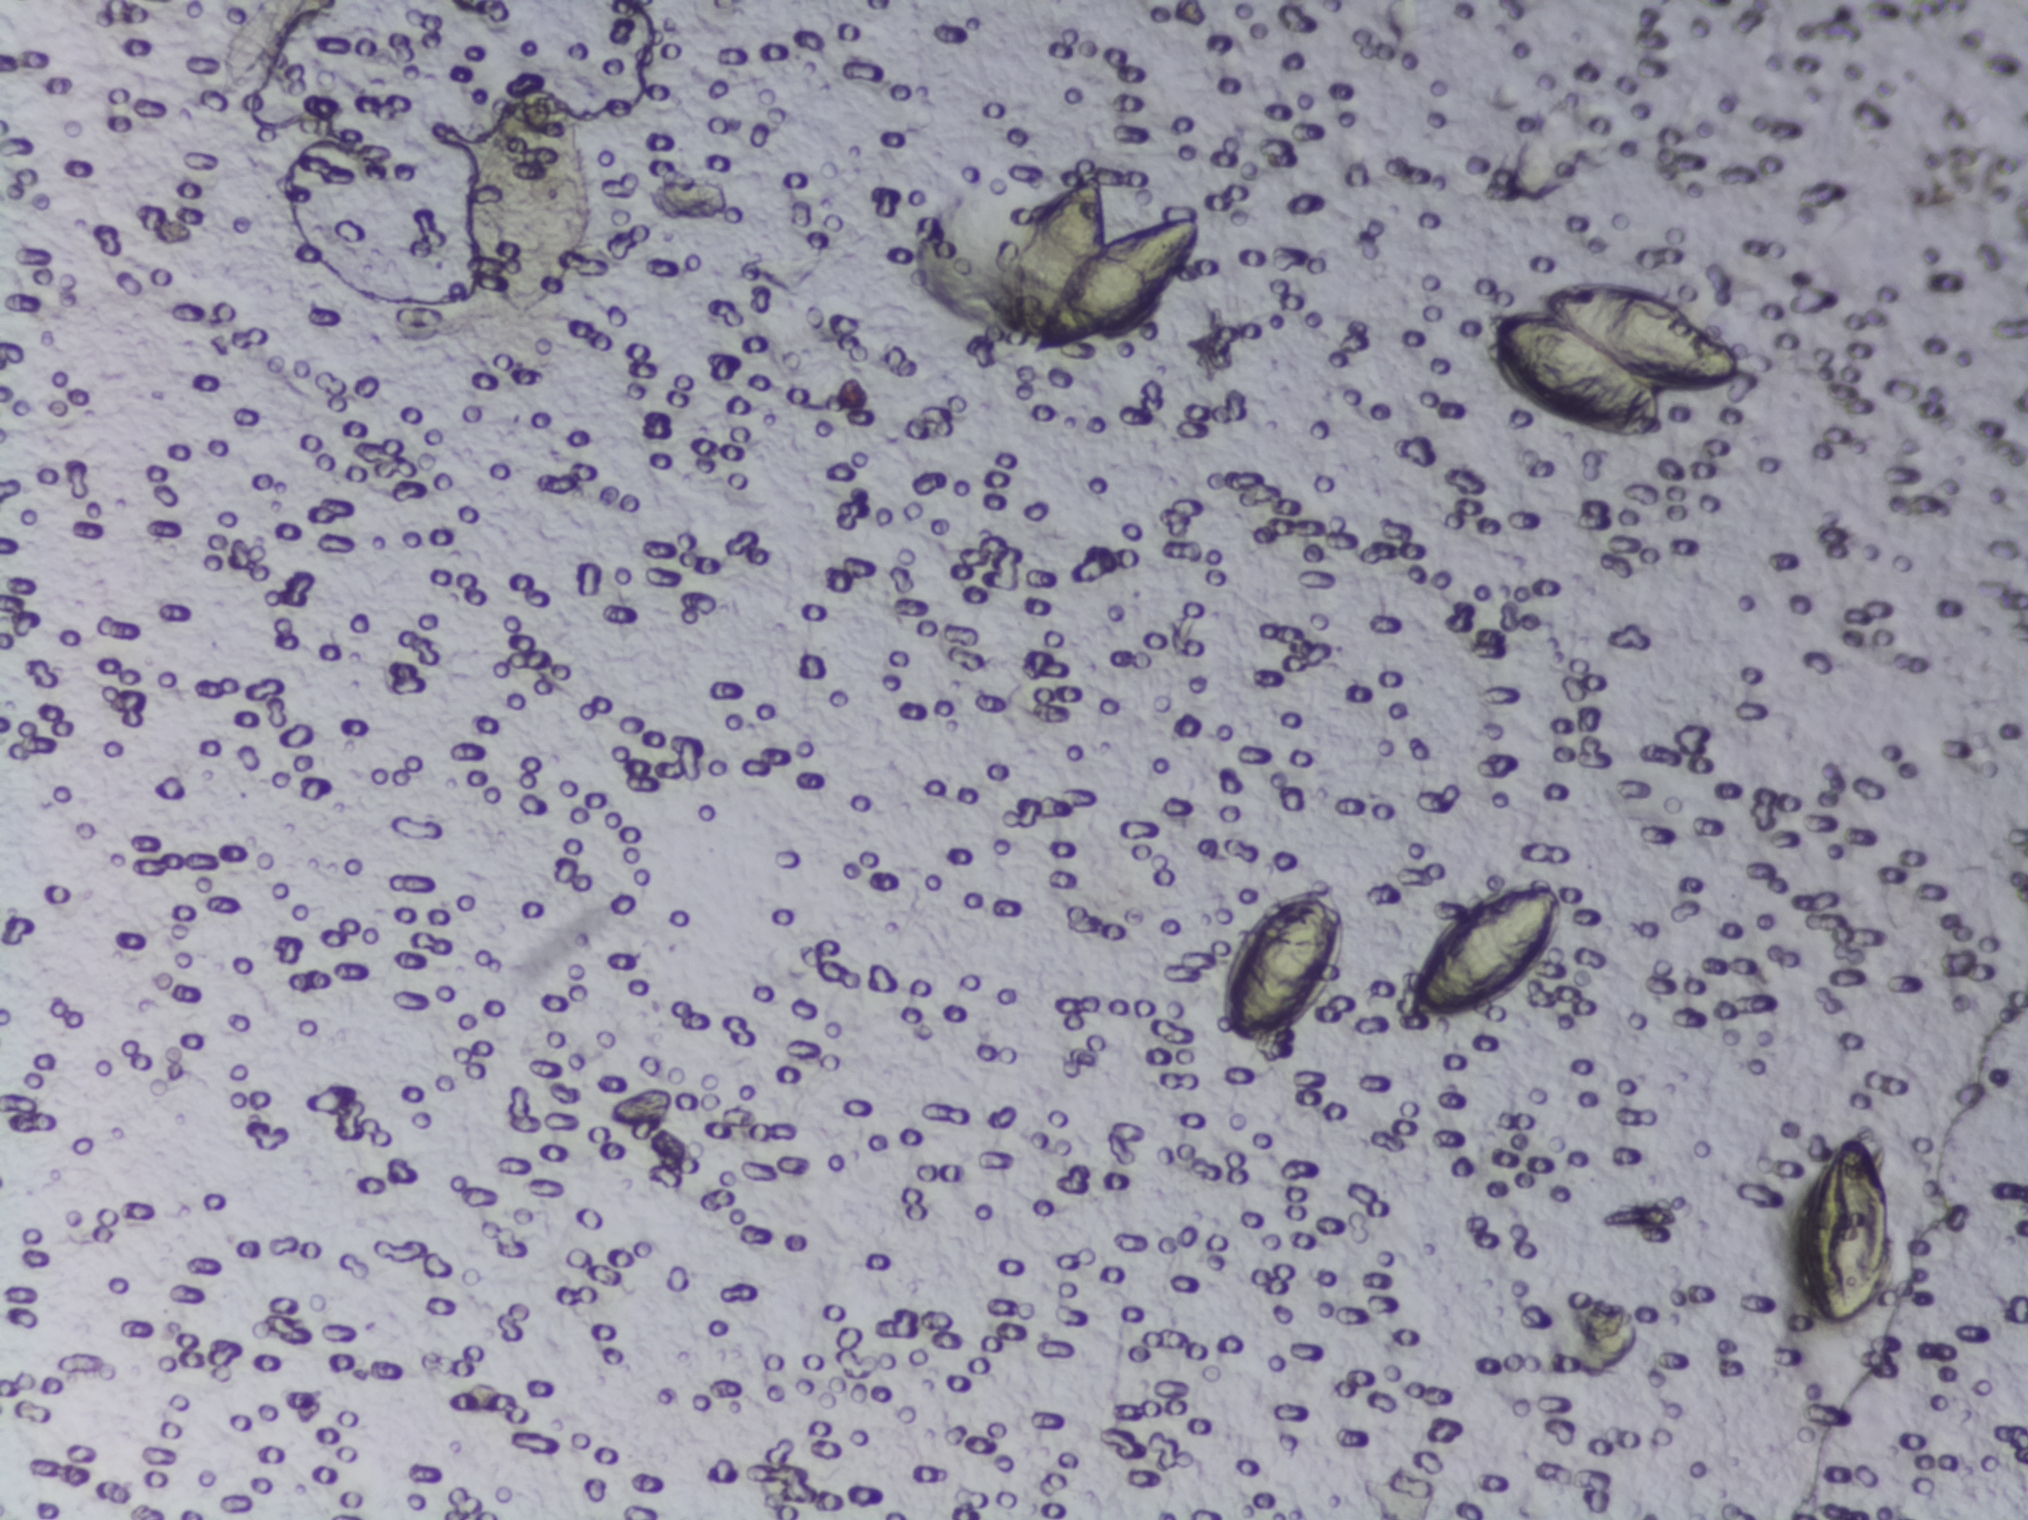
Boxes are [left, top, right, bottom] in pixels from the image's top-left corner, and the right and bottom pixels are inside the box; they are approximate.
{"schistosoma_egg_areas_xyxy_px": [[1002, 171, 1204, 365], [1218, 880, 1350, 1046], [1400, 881, 1565, 1029], [1483, 275, 1746, 445], [1794, 1127, 1895, 1327]]}
Marked pixels, not the boxes around them: about 3.3% of the image. An outlined area can hold more than one egg.
Urine filtration membrane under a 4× objective, photographed by an automated digital microscope.